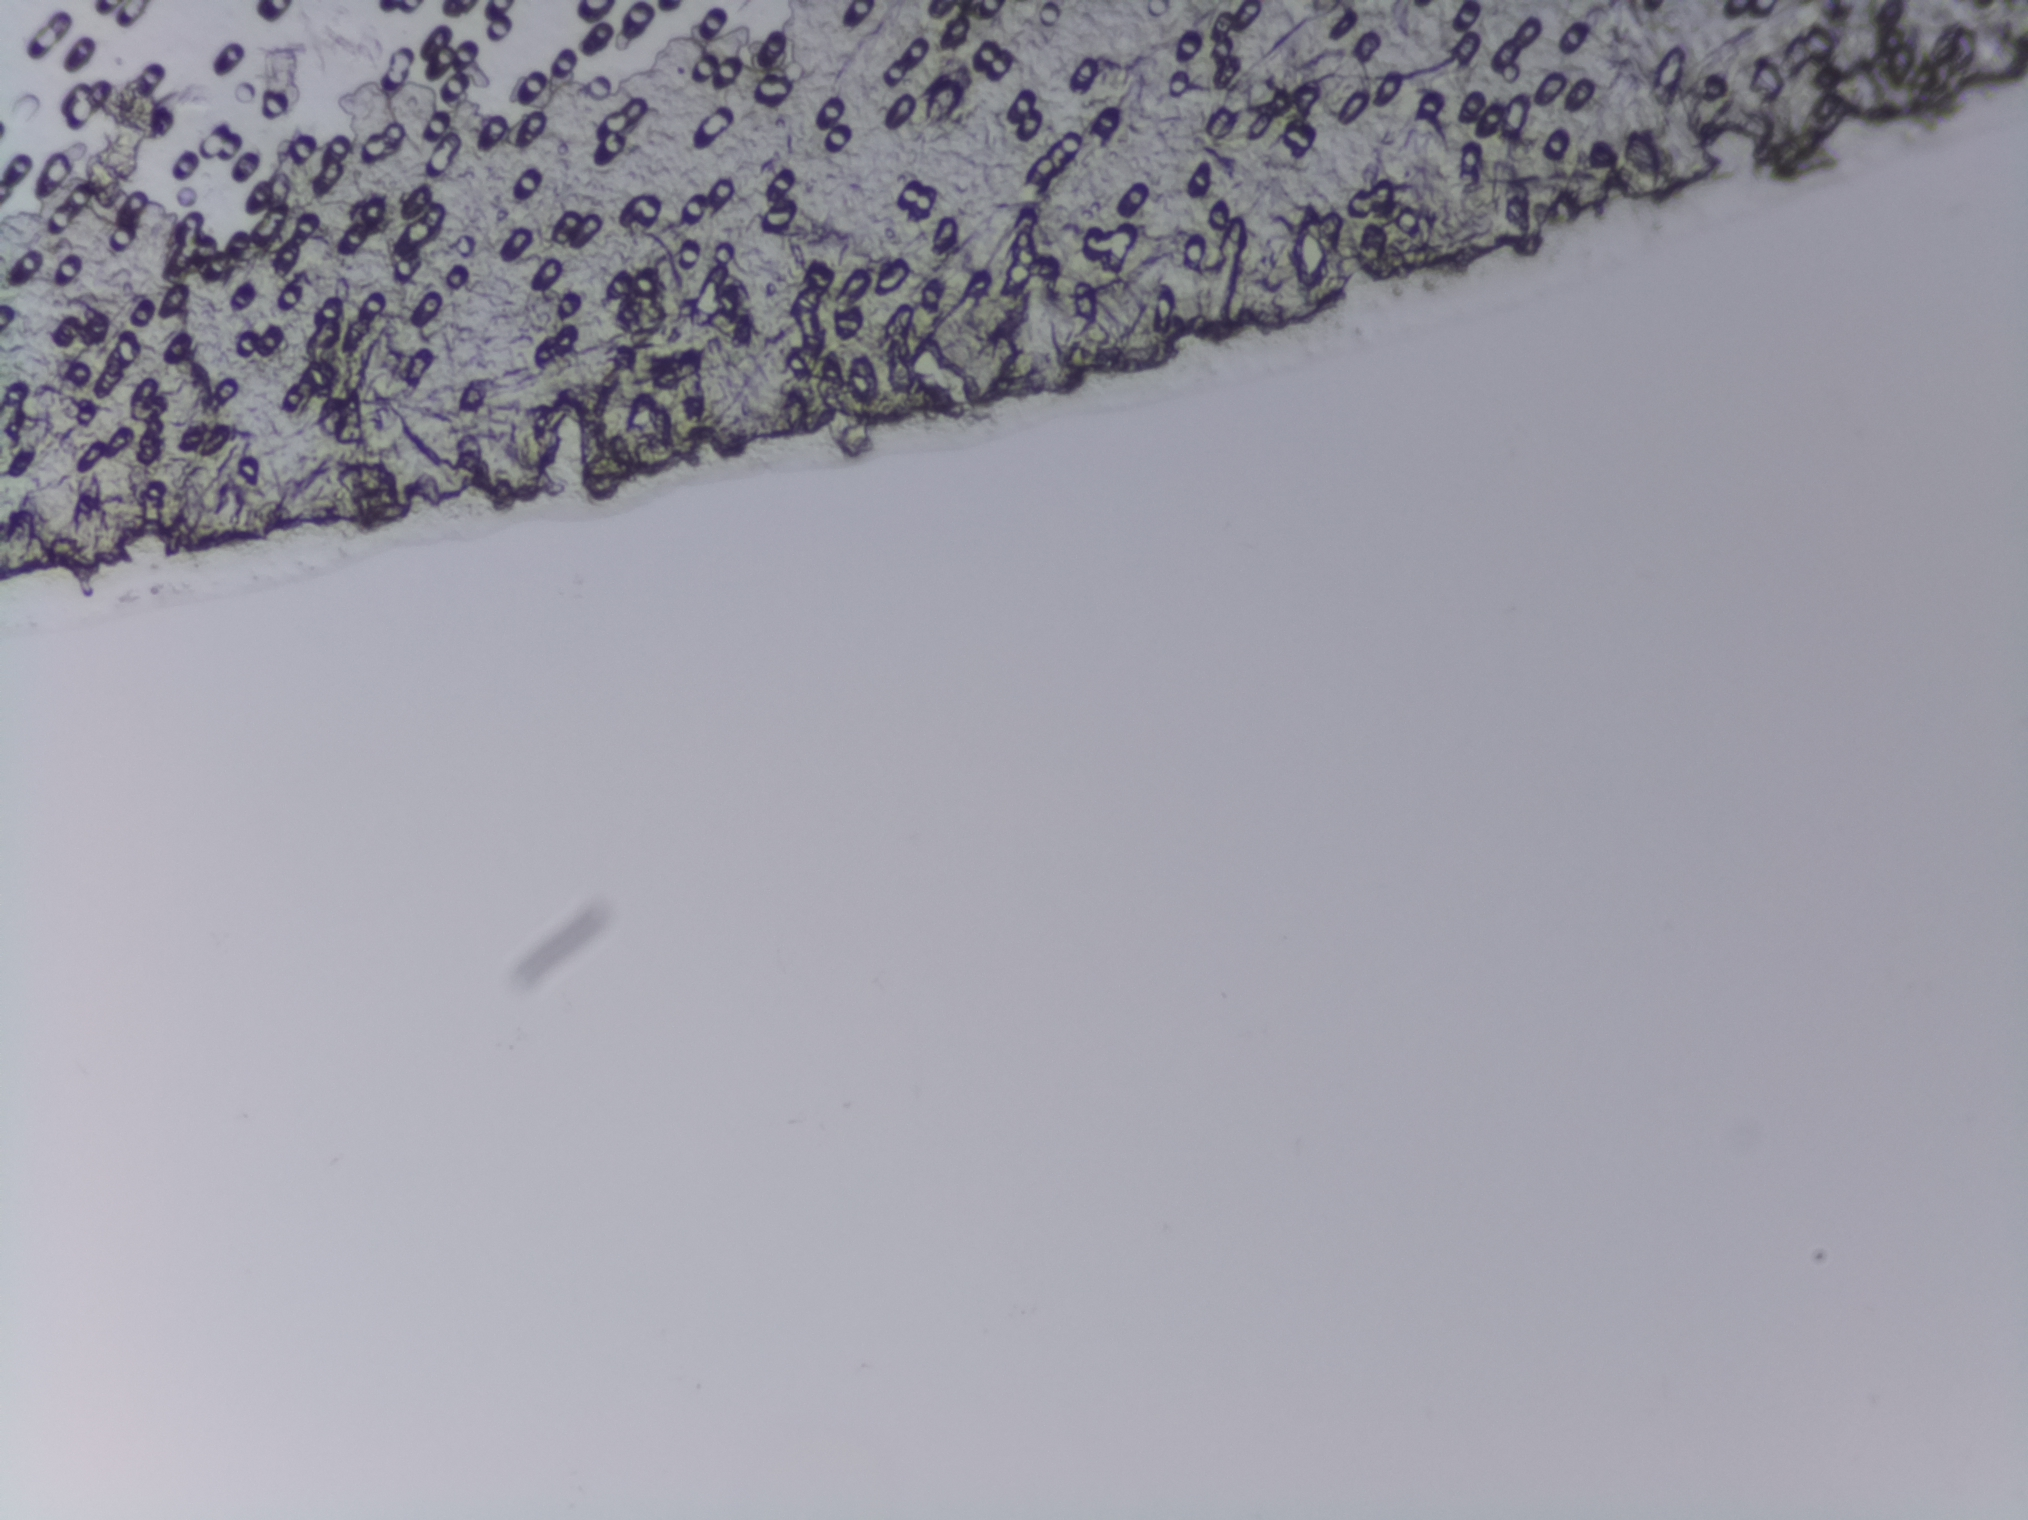
Photograph from an automated digital microscope: urine filter membrane, 4× objective. Field of view: about 1.5 mm wide and 1.1 mm high.
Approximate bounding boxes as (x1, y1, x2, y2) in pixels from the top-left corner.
Schistosoma eggs: none outlined.